Photomicrograph of a urine filtration membrane, 4× objective.
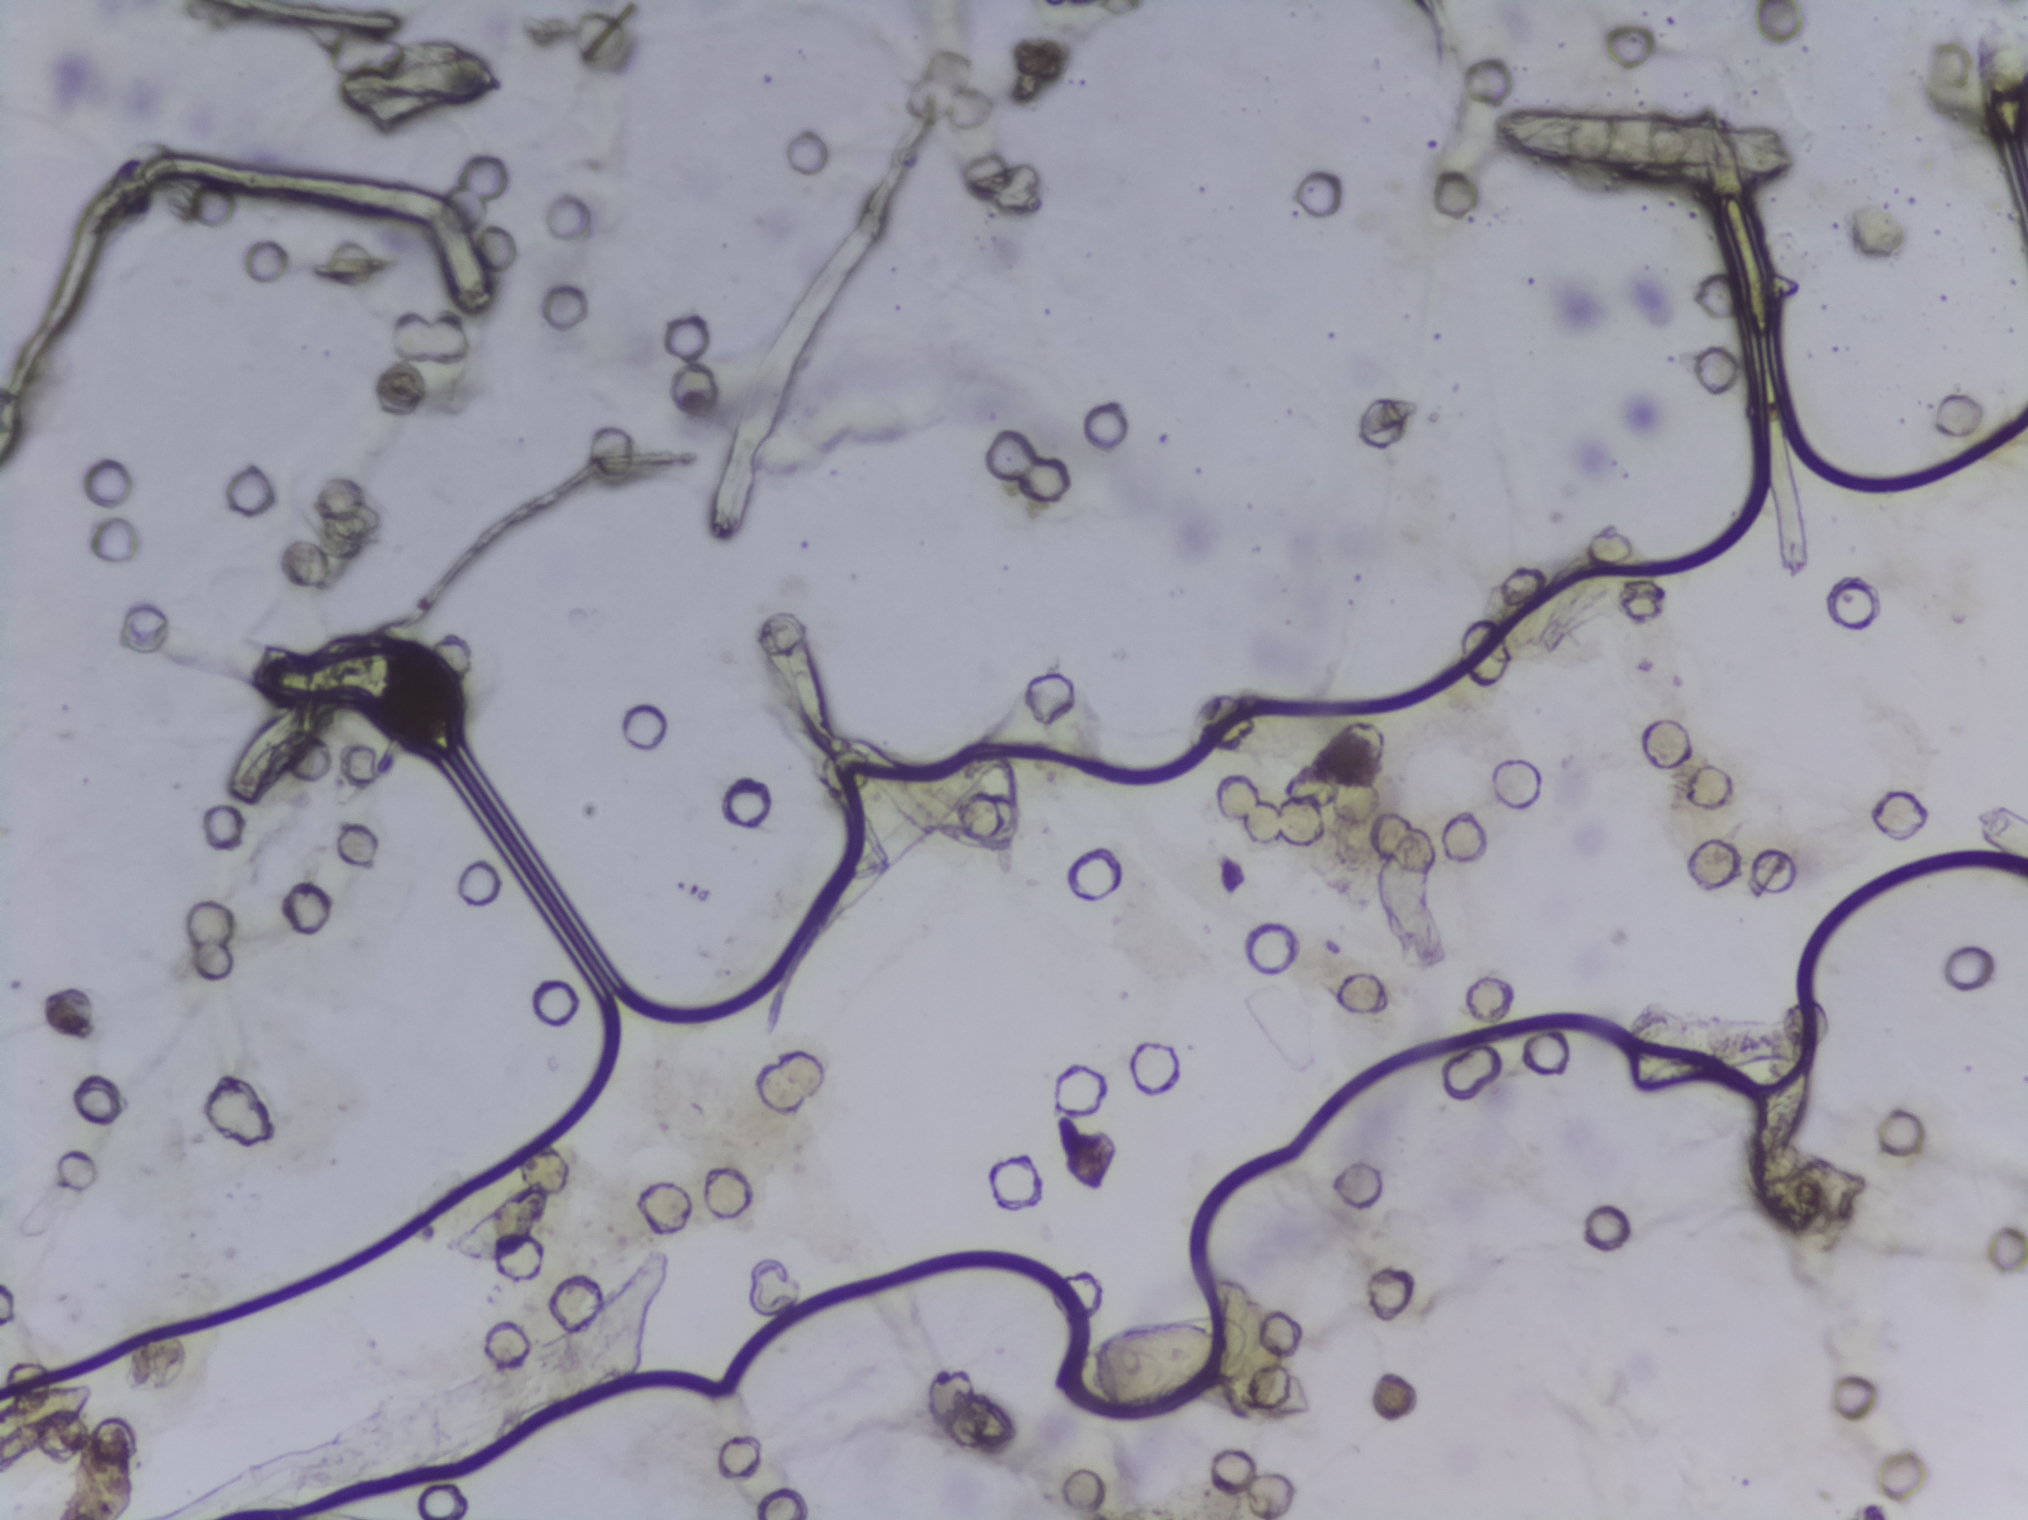
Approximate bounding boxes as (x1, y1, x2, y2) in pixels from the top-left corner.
Schistosoma eggs are outlined in the expert annotation at (1045, 1310, 1250, 1423). A single outlined area may contain several eggs.